Microscope photograph (4× objective) of a membrane that a urine sample was filtered through. The field of view is about 1.5 mm × 1.1 mm.
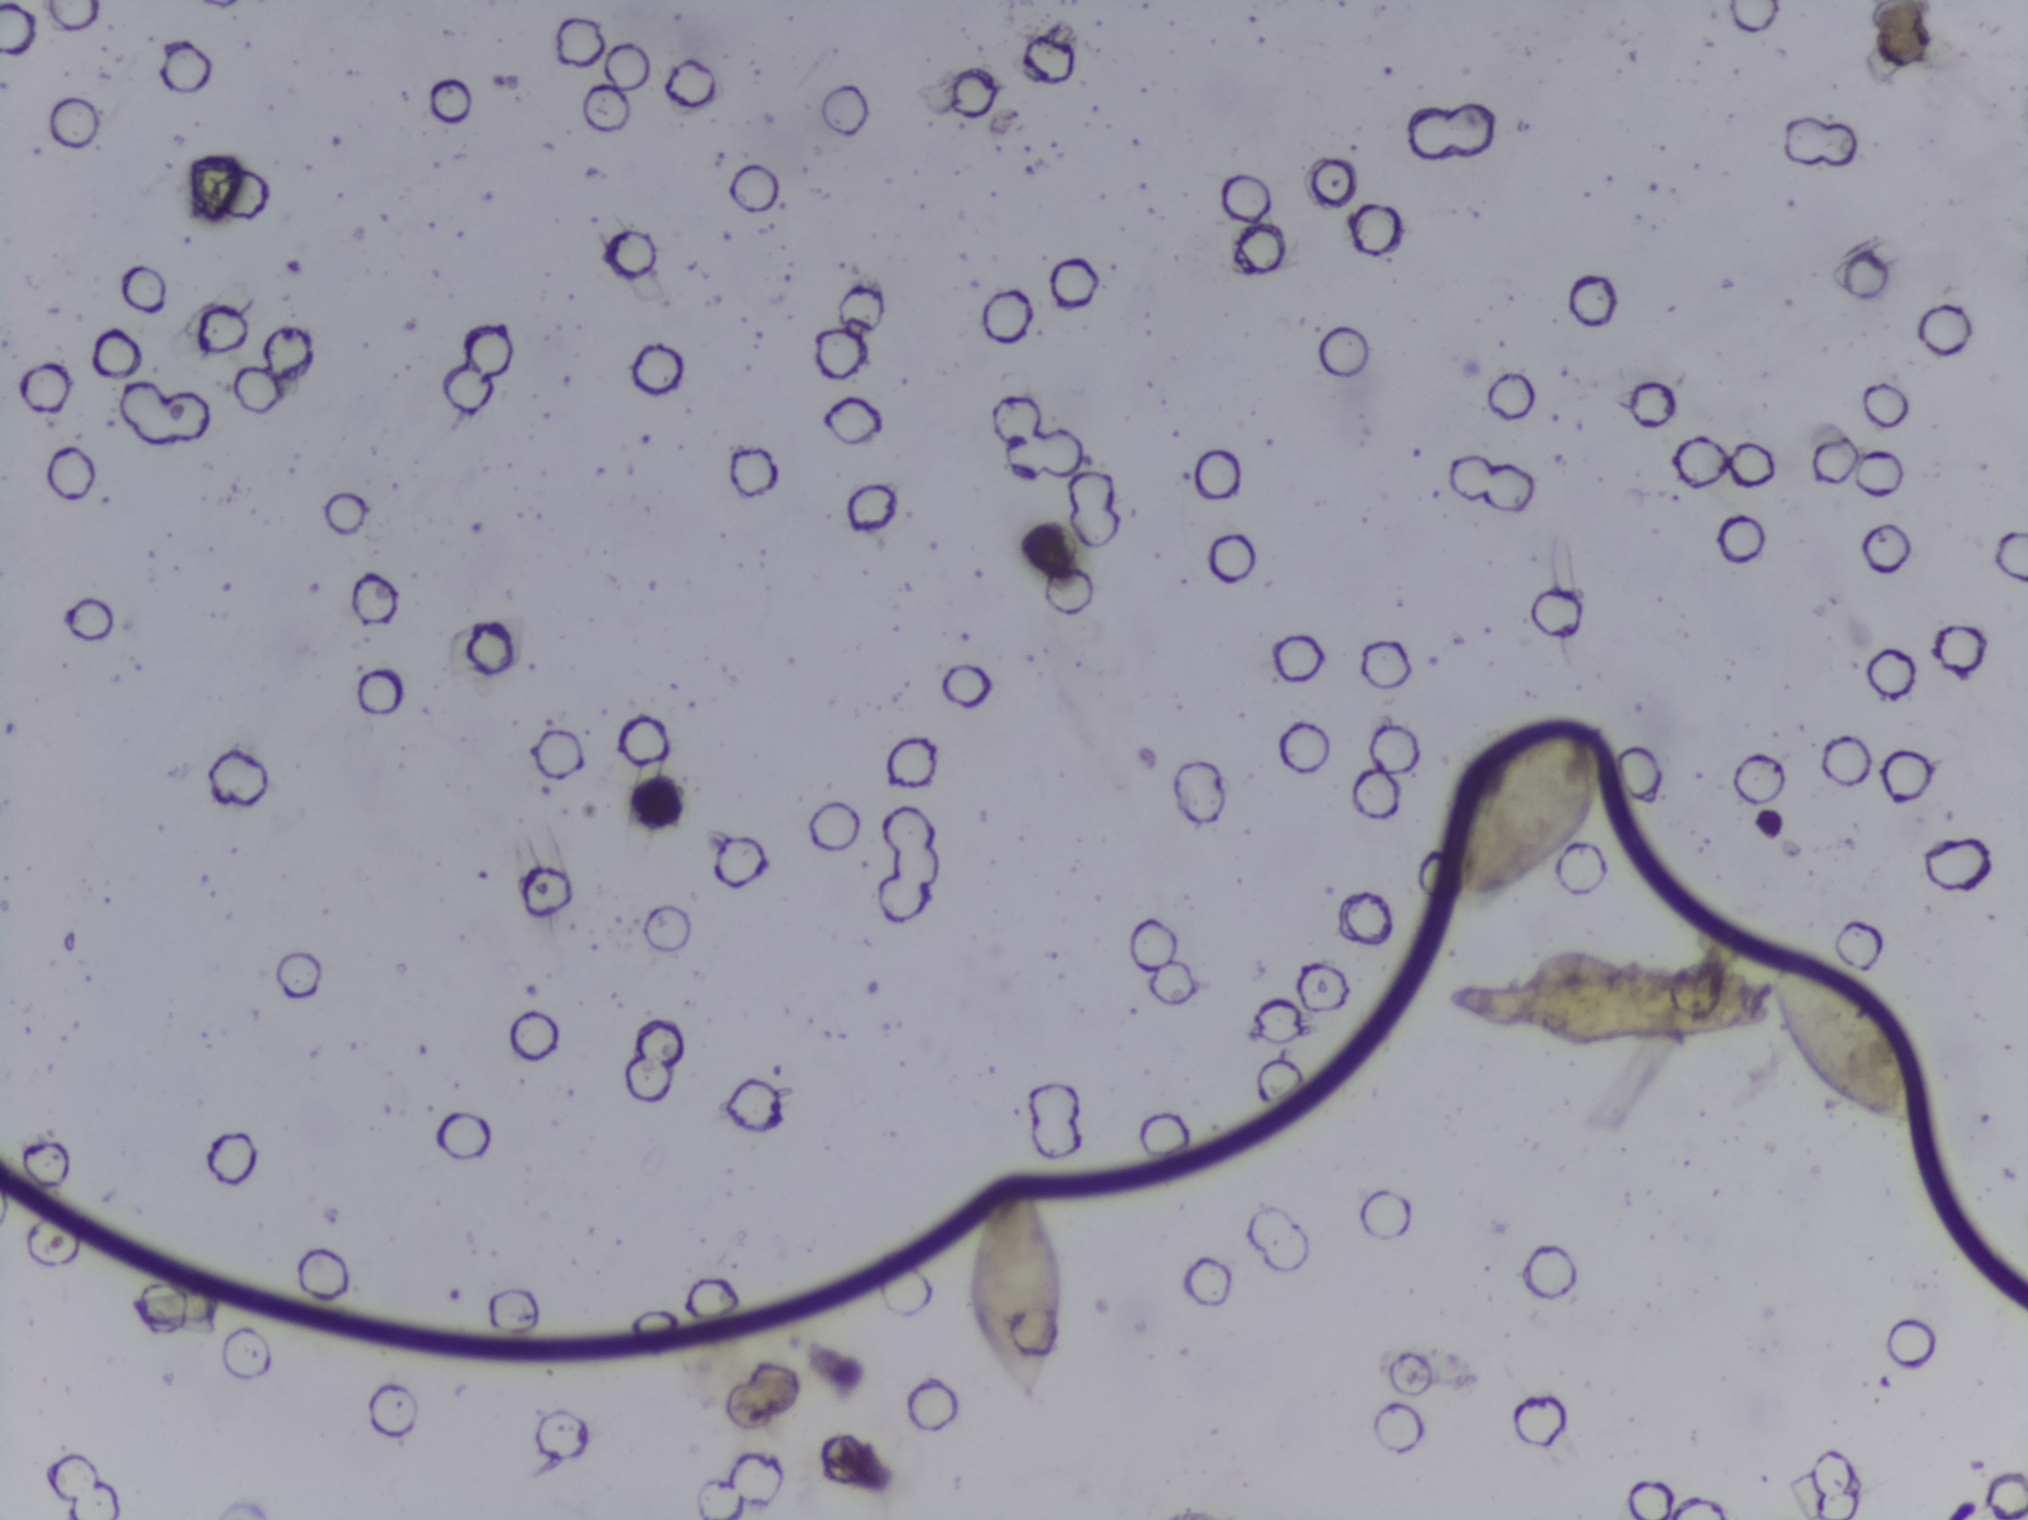
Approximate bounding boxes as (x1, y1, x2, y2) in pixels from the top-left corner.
Areas outlined as Schistosoma eggs: (961, 1174, 1066, 1407); (1453, 719, 1602, 909); (1769, 964, 1913, 1121). Eggs that touch can end up inside the same outlined area.